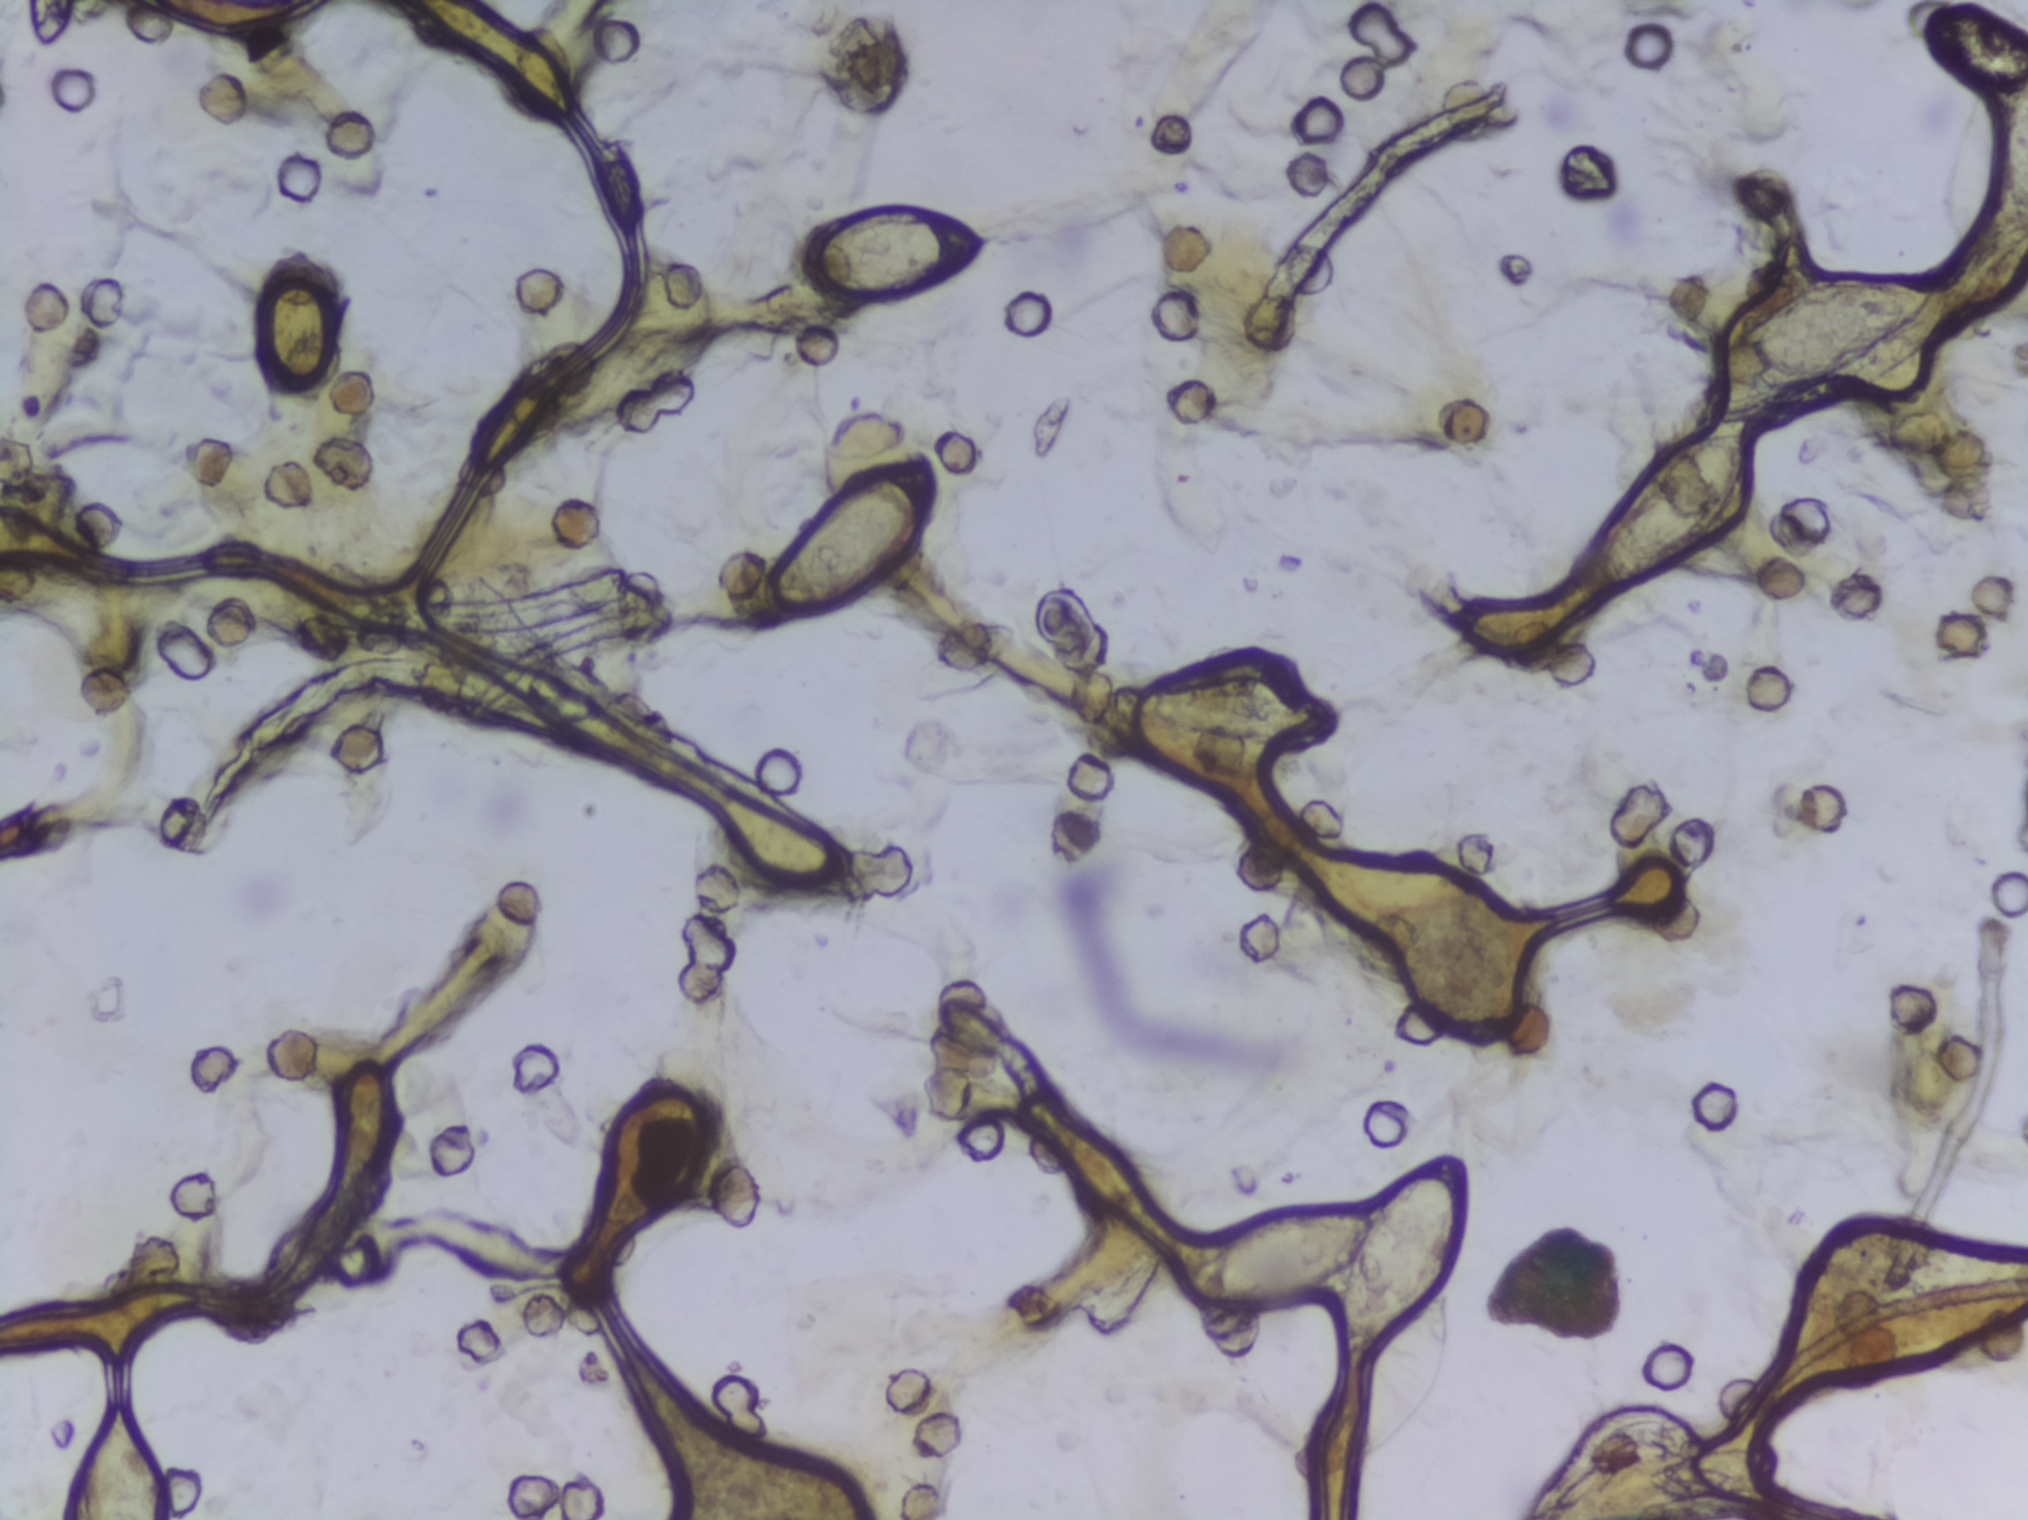
Photomicrograph of a urine filtration membrane, 4× objective.
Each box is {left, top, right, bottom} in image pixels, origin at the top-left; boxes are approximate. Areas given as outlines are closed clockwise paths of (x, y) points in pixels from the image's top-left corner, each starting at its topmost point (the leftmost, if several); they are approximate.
The expert annotation outlines Schistosoma eggs in seven areas, left to right: box {64, 1402, 168, 1519} (reaching the bottom edge of the frame); box {750, 455, 939, 622}; box {781, 201, 999, 309}; box {1132, 671, 1343, 754}; outline (1445, 1154), (1461, 1162), (1466, 1184), (1462, 1253), (1442, 1290), (1450, 1291), (1454, 1307), (1447, 1380), (1421, 1422), (1387, 1452), (1358, 1466), (1325, 1468), (1312, 1456), (1311, 1432), (1333, 1376), (1350, 1354), (1338, 1324), (1352, 1276), (1297, 1300), (1218, 1303), (1193, 1298), (1187, 1274), (1200, 1254), (1261, 1212), (1372, 1212), (1410, 1171); box {1582, 429, 1752, 589}; box {1712, 279, 1932, 415}. An outlined area can hold more than one egg.